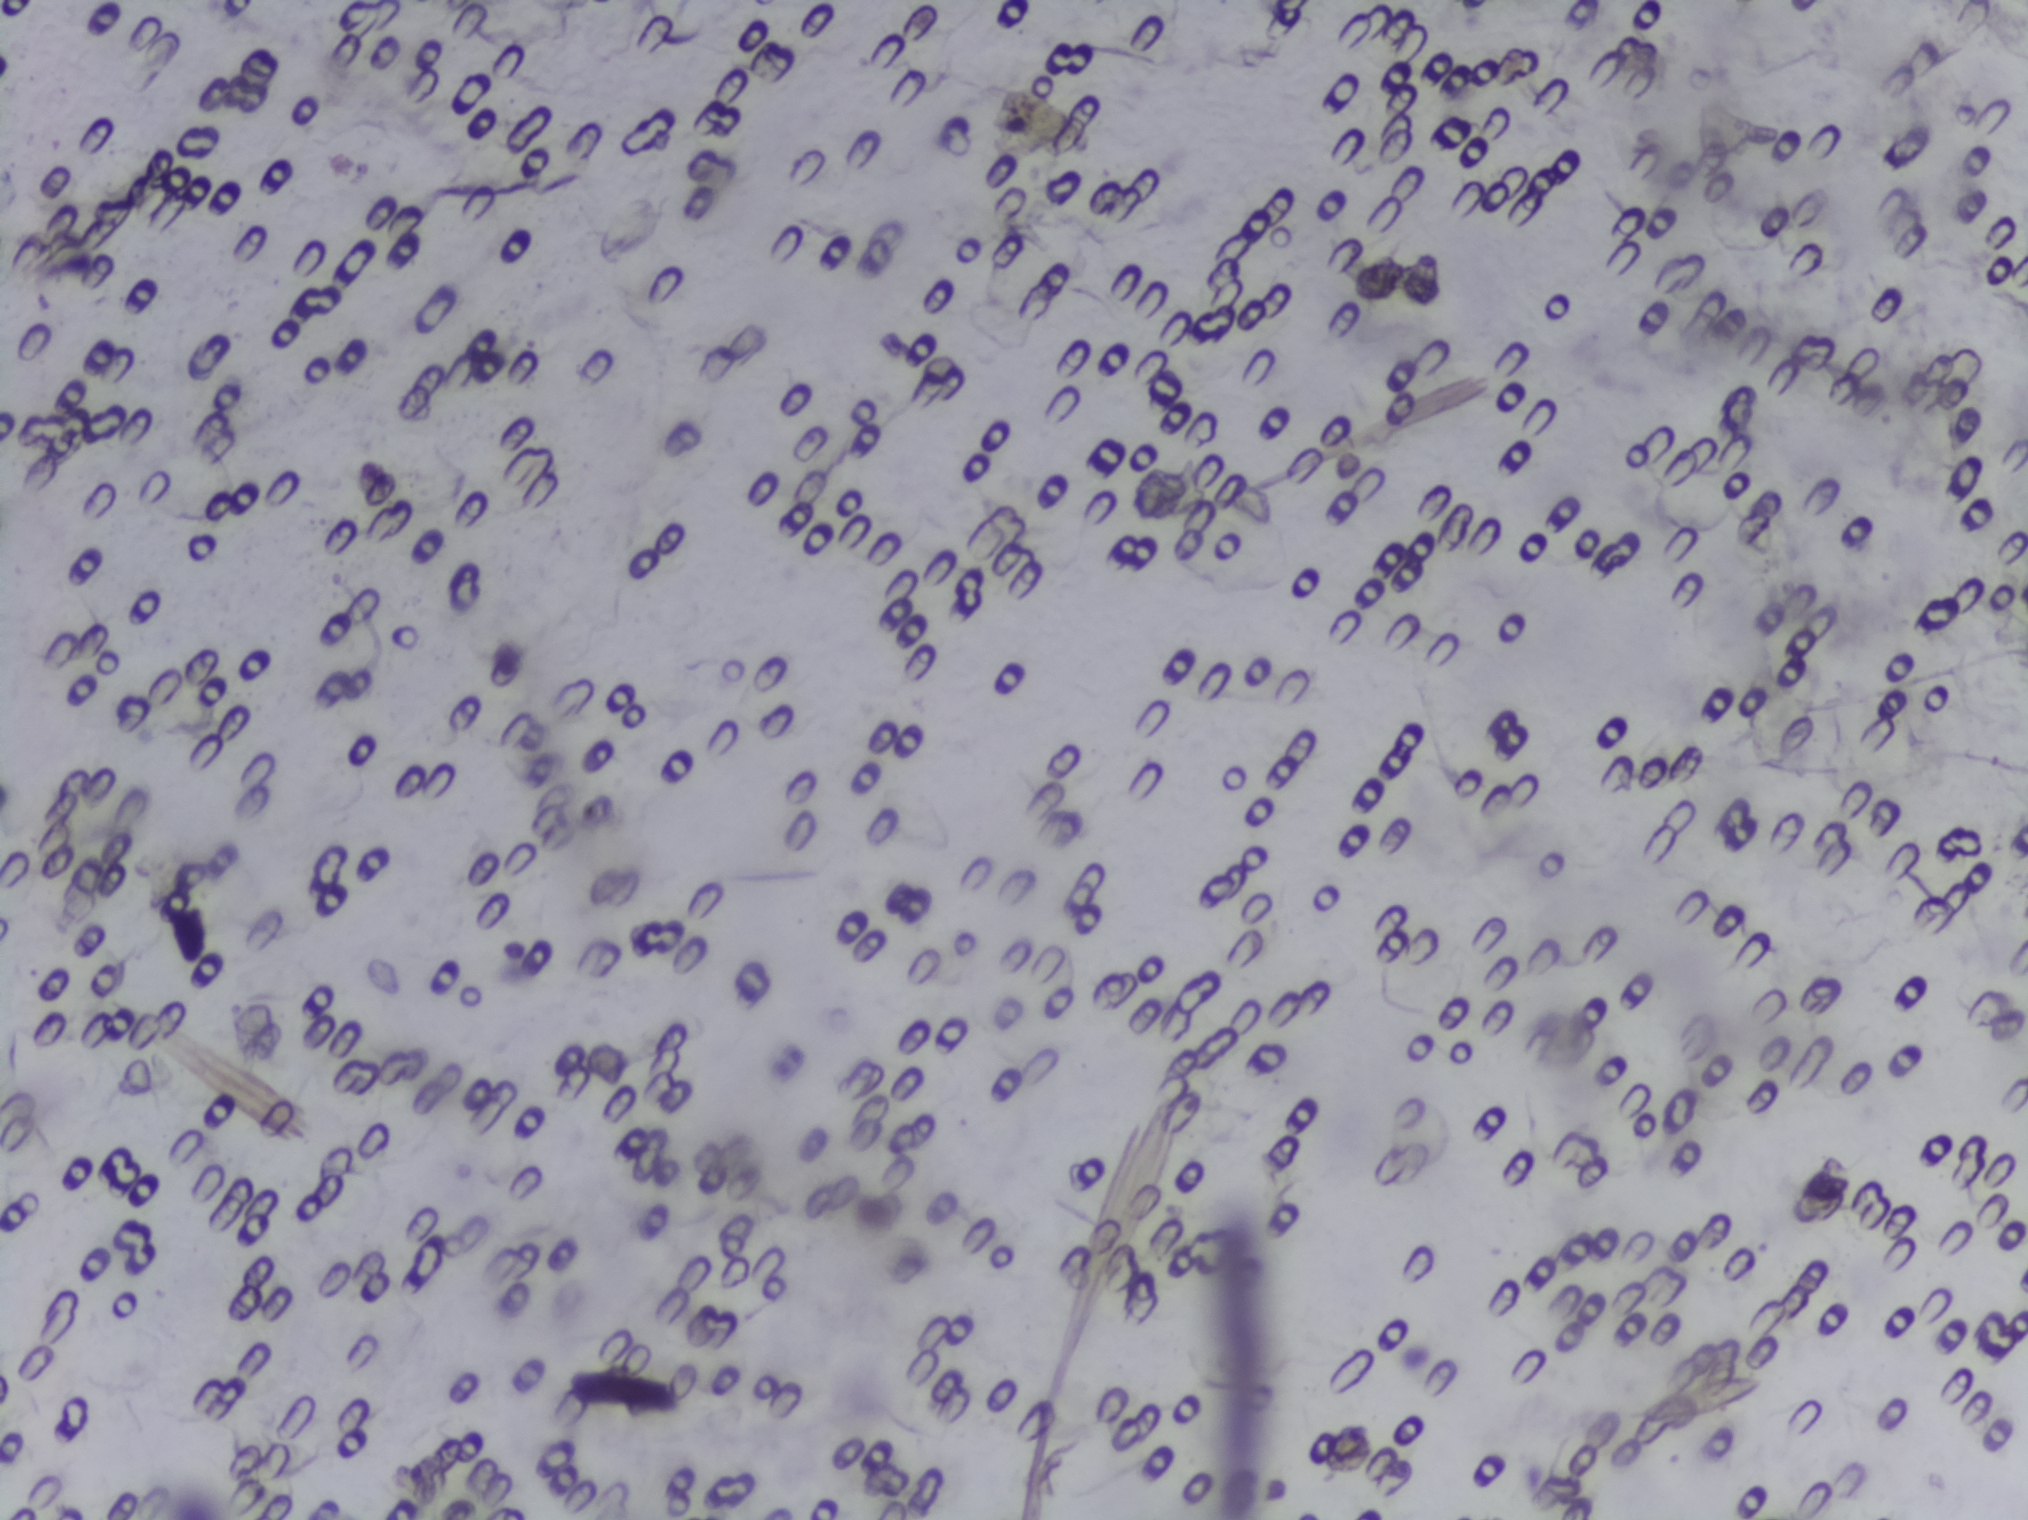
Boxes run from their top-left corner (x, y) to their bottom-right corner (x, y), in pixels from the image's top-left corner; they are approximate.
The expert annotation outlines no Schistosoma egg in this image.
One field of view of a urine filter membrane, 4× objective, 2028 × 1520 pixels.